Urine filtration membrane under a 4× objective, photographed by an automated digital microscope. The field of view is about 1.5 mm × 1.1 mm.
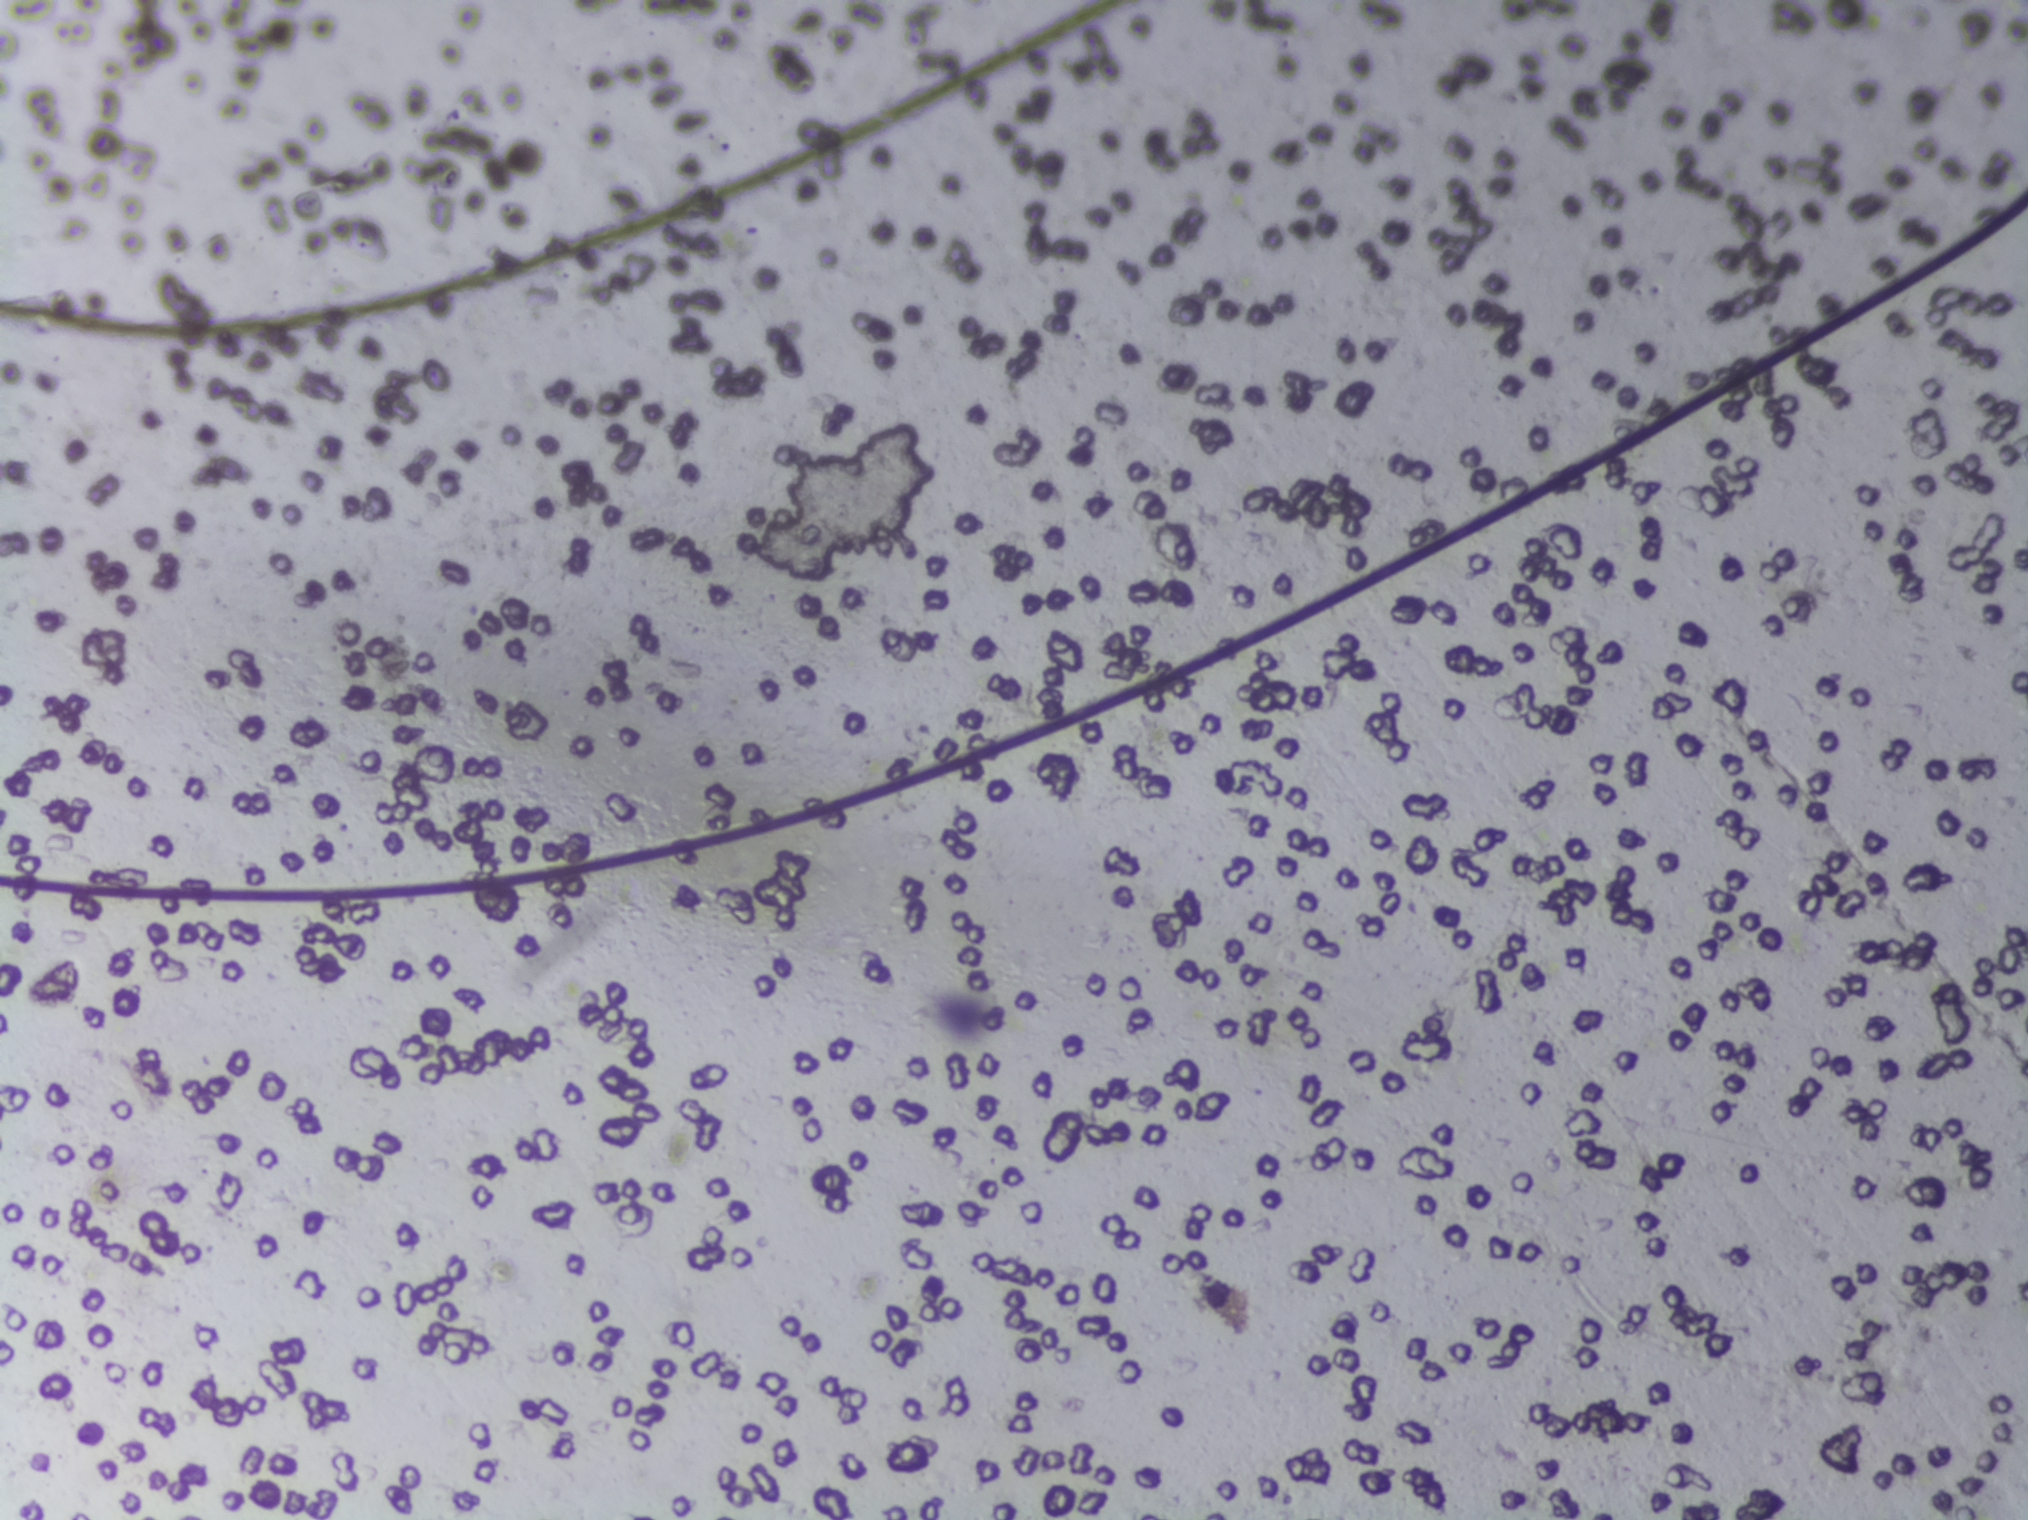
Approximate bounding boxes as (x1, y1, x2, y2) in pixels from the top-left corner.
No area of this image was outlined as a Schistosoma egg.